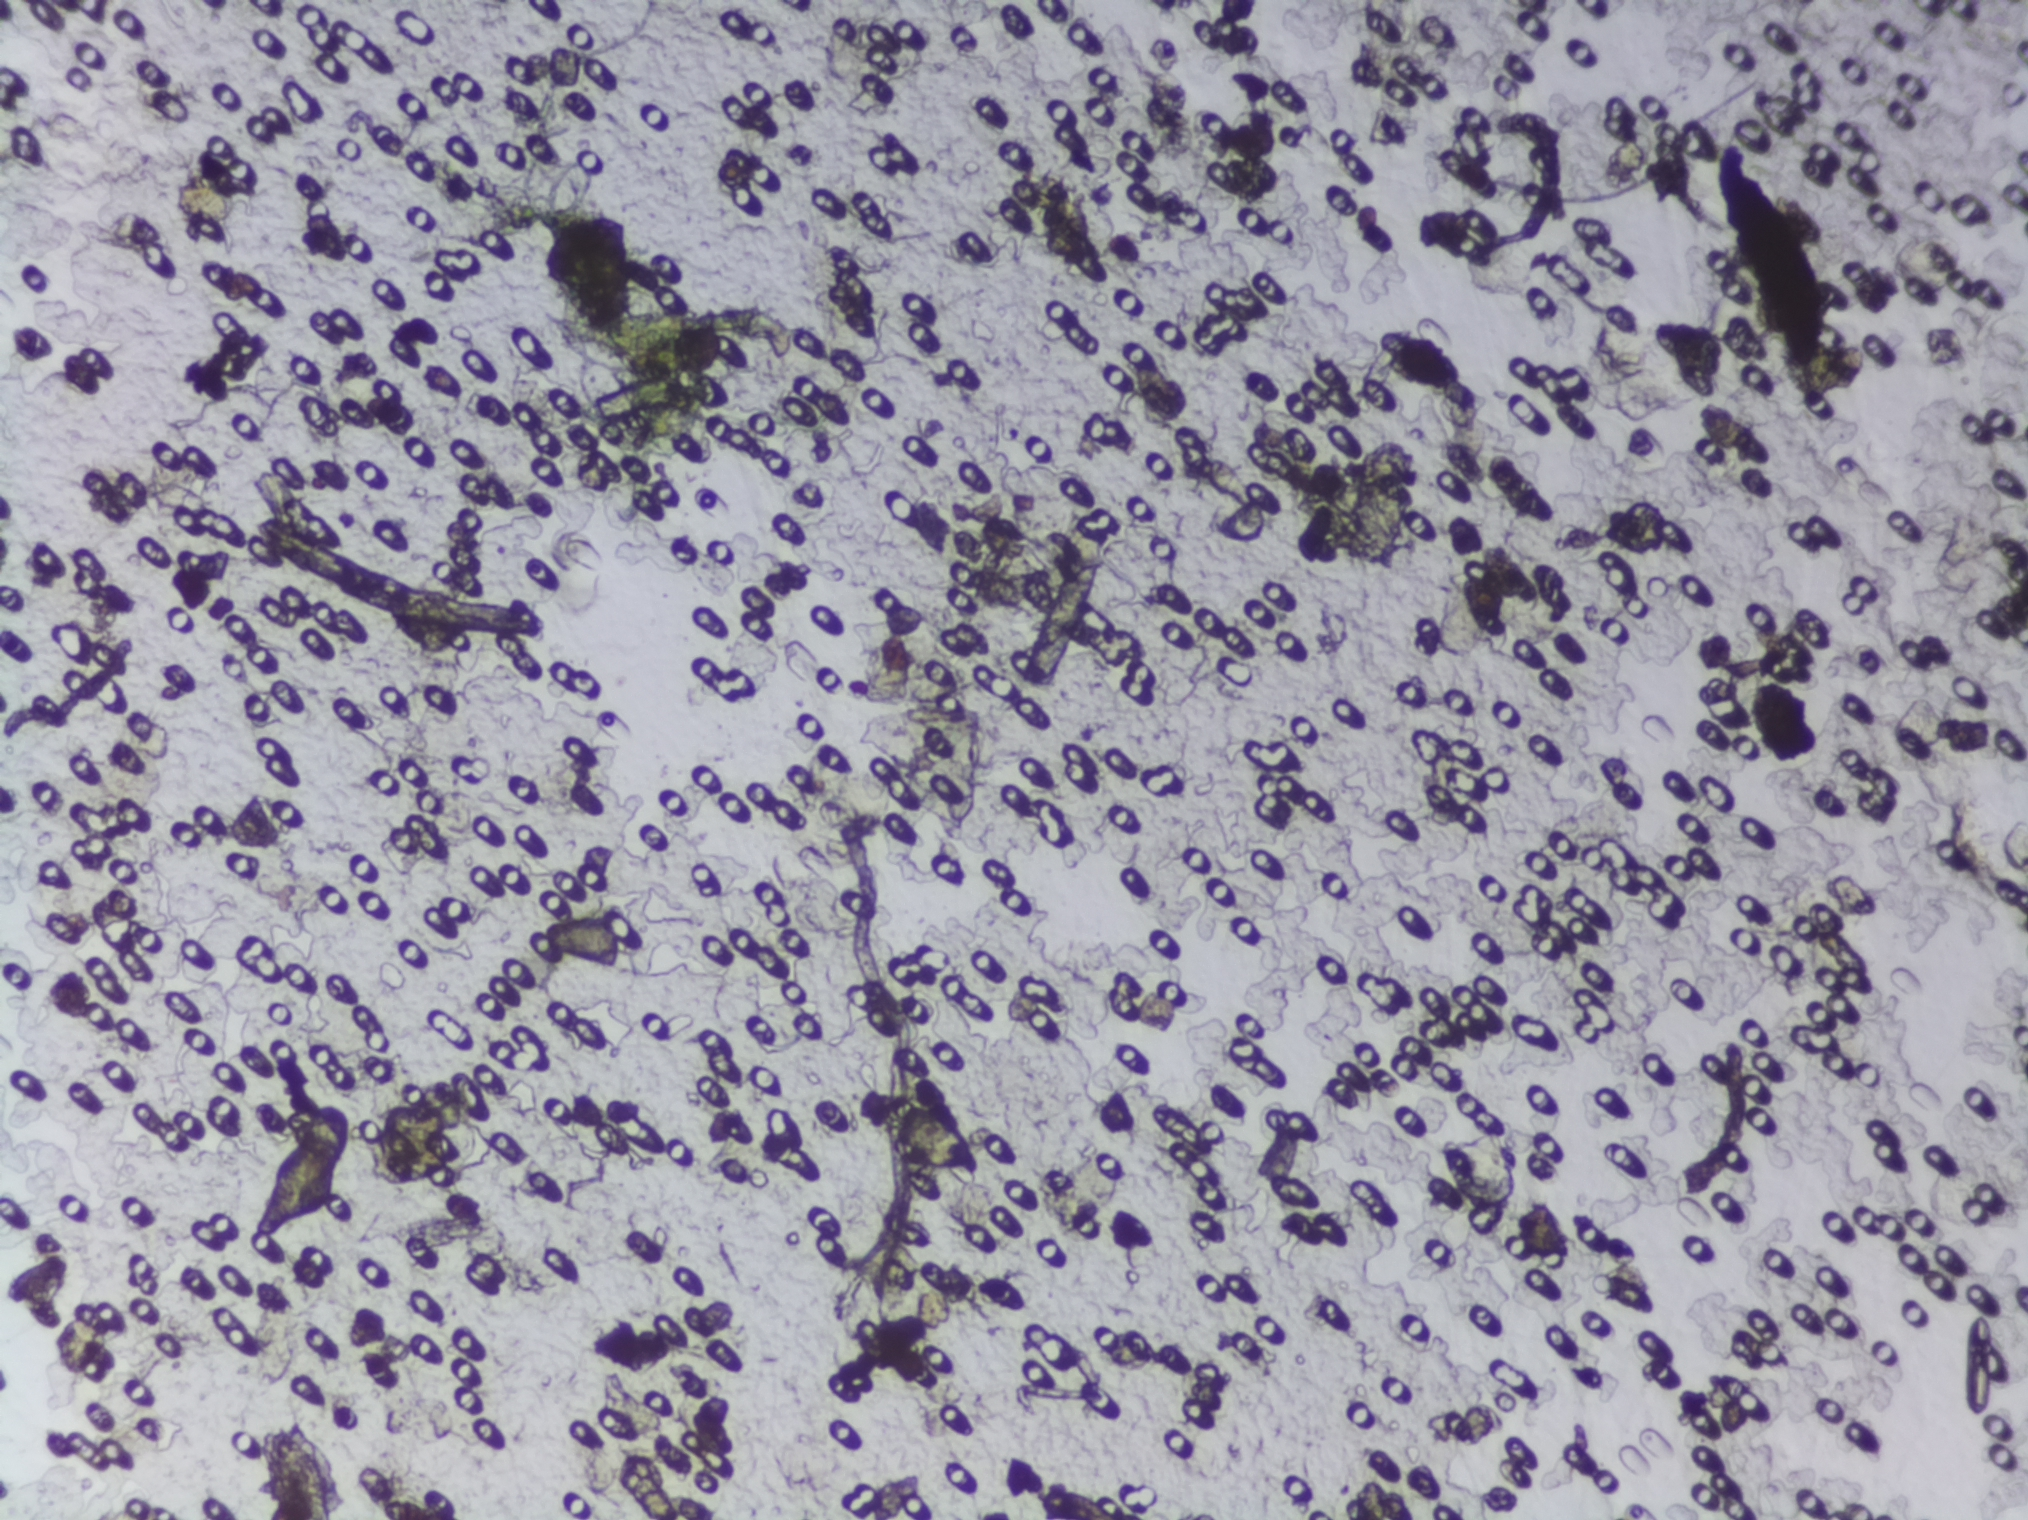
One field of view of a urine filter membrane, 4× objective, 2028 × 1520 pixels.
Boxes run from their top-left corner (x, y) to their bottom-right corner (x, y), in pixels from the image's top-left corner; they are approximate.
The expert annotation outlines Schistosoma eggs at (250, 1103) to (356, 1242); (259, 1417) to (332, 1519) (reaching the bottom edge of the frame); (870, 1091) to (983, 1186). A single outlined area may contain several eggs.